One field of view of a urine filter membrane, 4× objective, 2028 × 1520 pixels.
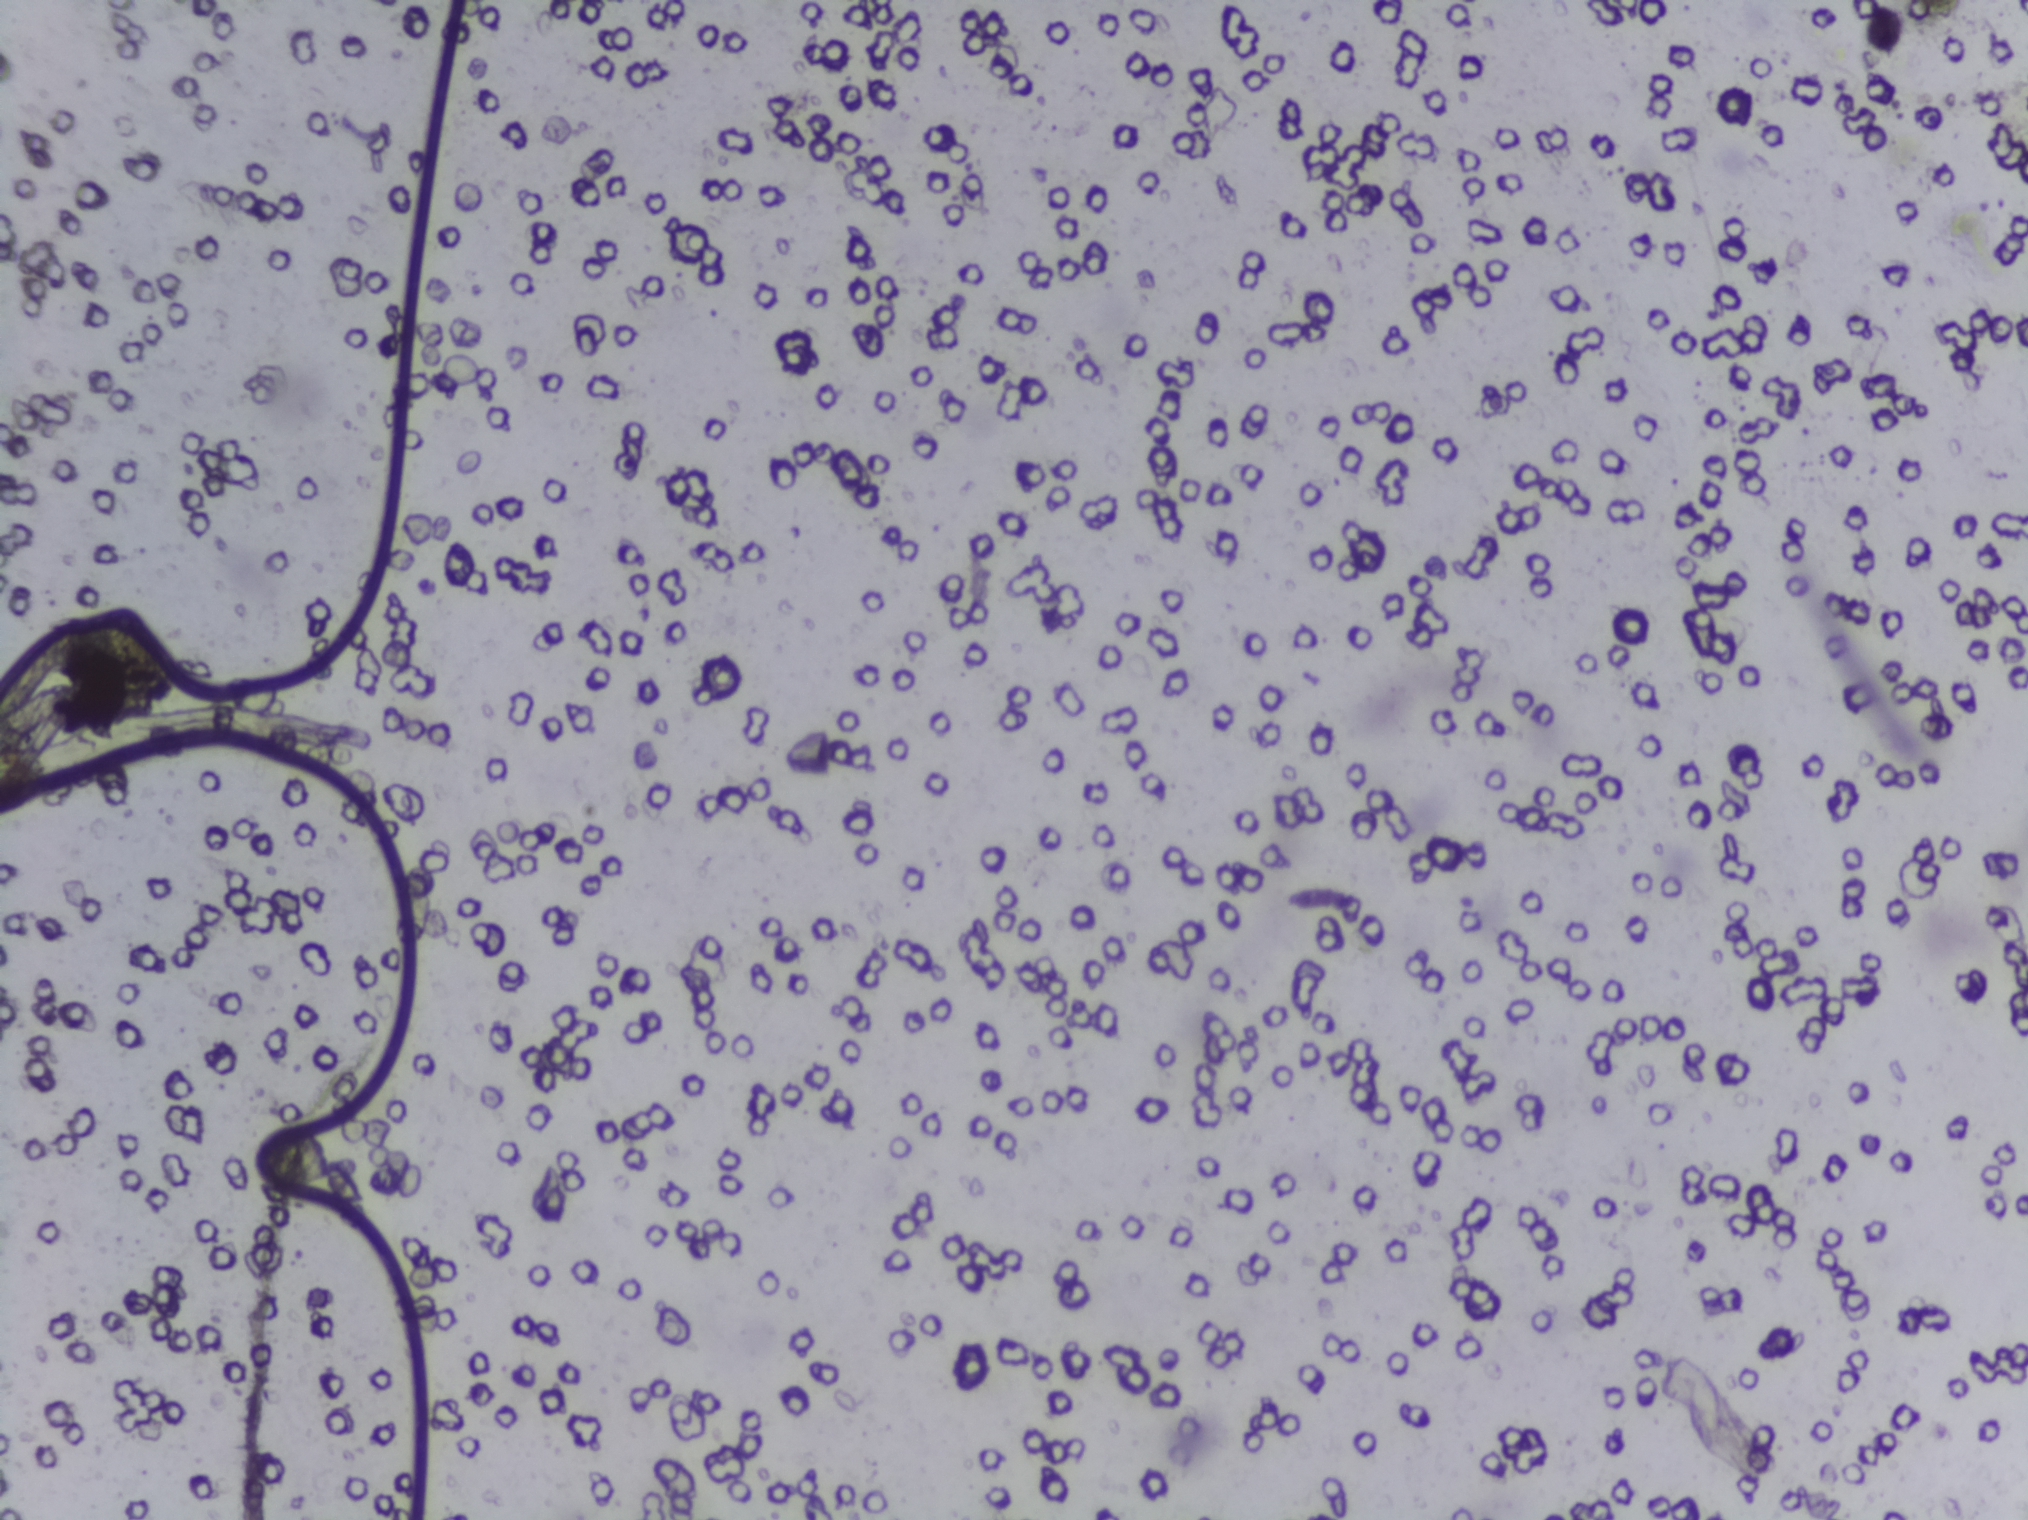
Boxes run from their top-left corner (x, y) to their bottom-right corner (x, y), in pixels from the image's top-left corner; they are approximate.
The expert annotation marks no Schistosoma egg in this field of view.